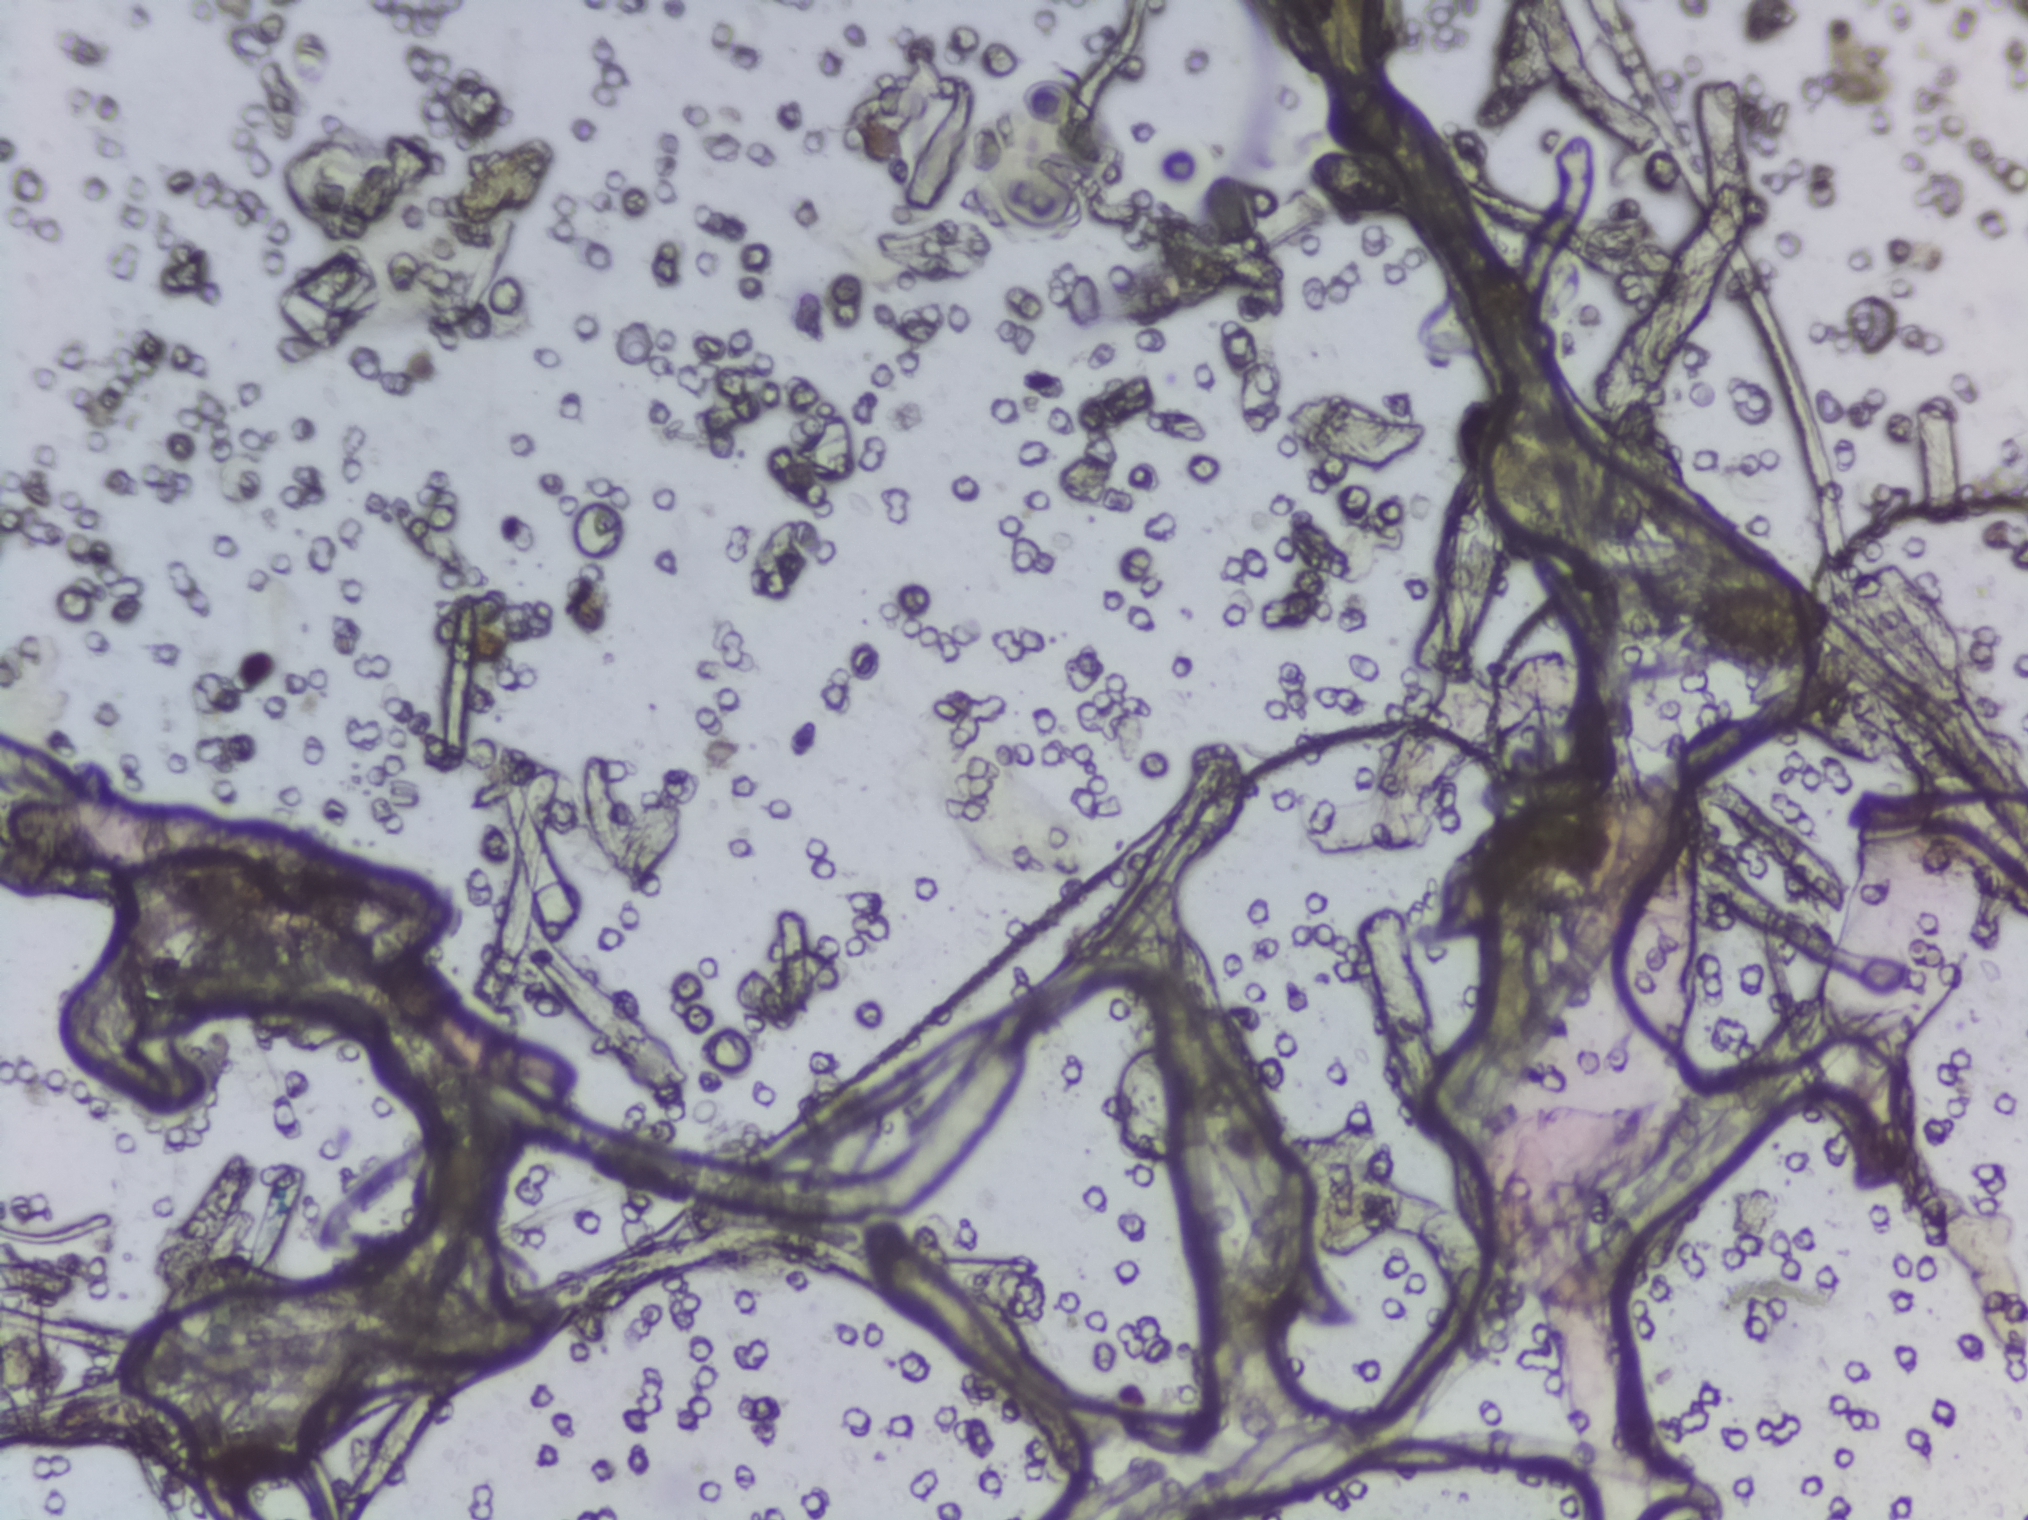
One field of view of a urine filter membrane, 4× objective, 2028 × 1520 pixels.
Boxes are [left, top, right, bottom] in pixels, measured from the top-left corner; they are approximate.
Two areas of this image are outlined as Schistosoma eggs, from left to right: [1306, 149, 1407, 216] and [1461, 401, 1564, 553]. Eggs that touch can end up inside the same outlined area.